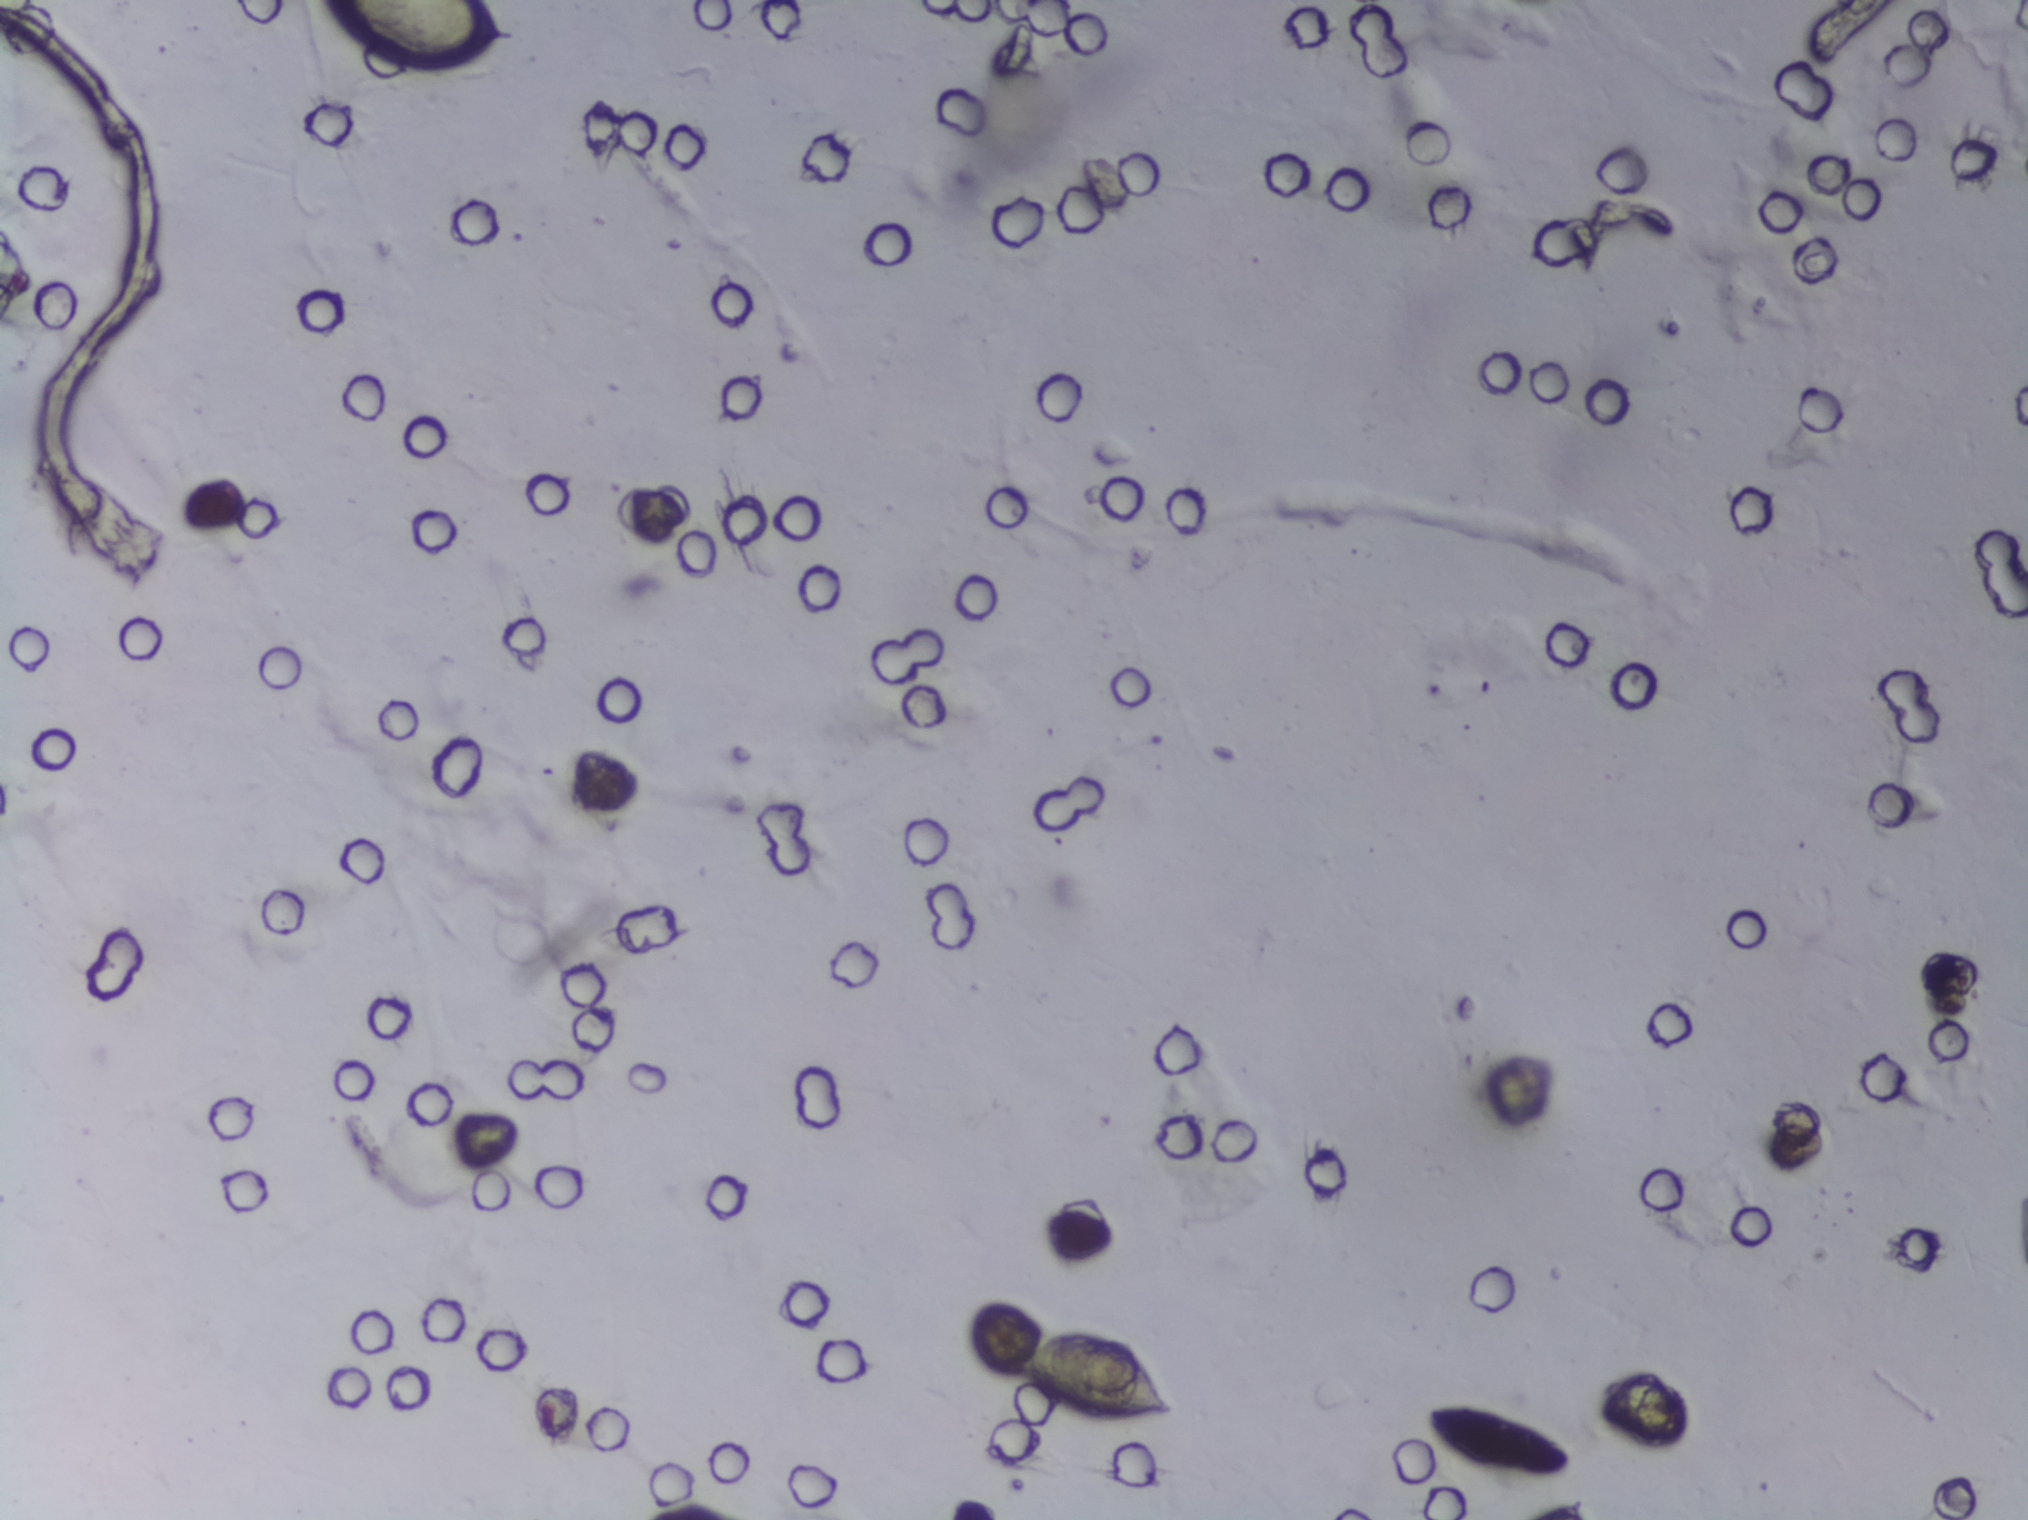
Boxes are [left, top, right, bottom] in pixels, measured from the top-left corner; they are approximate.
The expert annotation outlines Schistosoma eggs at [321, 0, 525, 66] (reaching the top edge of the frame); [1022, 1330, 1178, 1430]; [1425, 1401, 1571, 1480] (left to right). Marked pixels, not the boxes around them: about 0.9% of the image. A single outlined area may contain several eggs. A marked egg may occasionally be S. mansoni rather than S. haematobium.
One field of view of a urine filter membrane, 4× objective, 2028 × 1520 pixels.